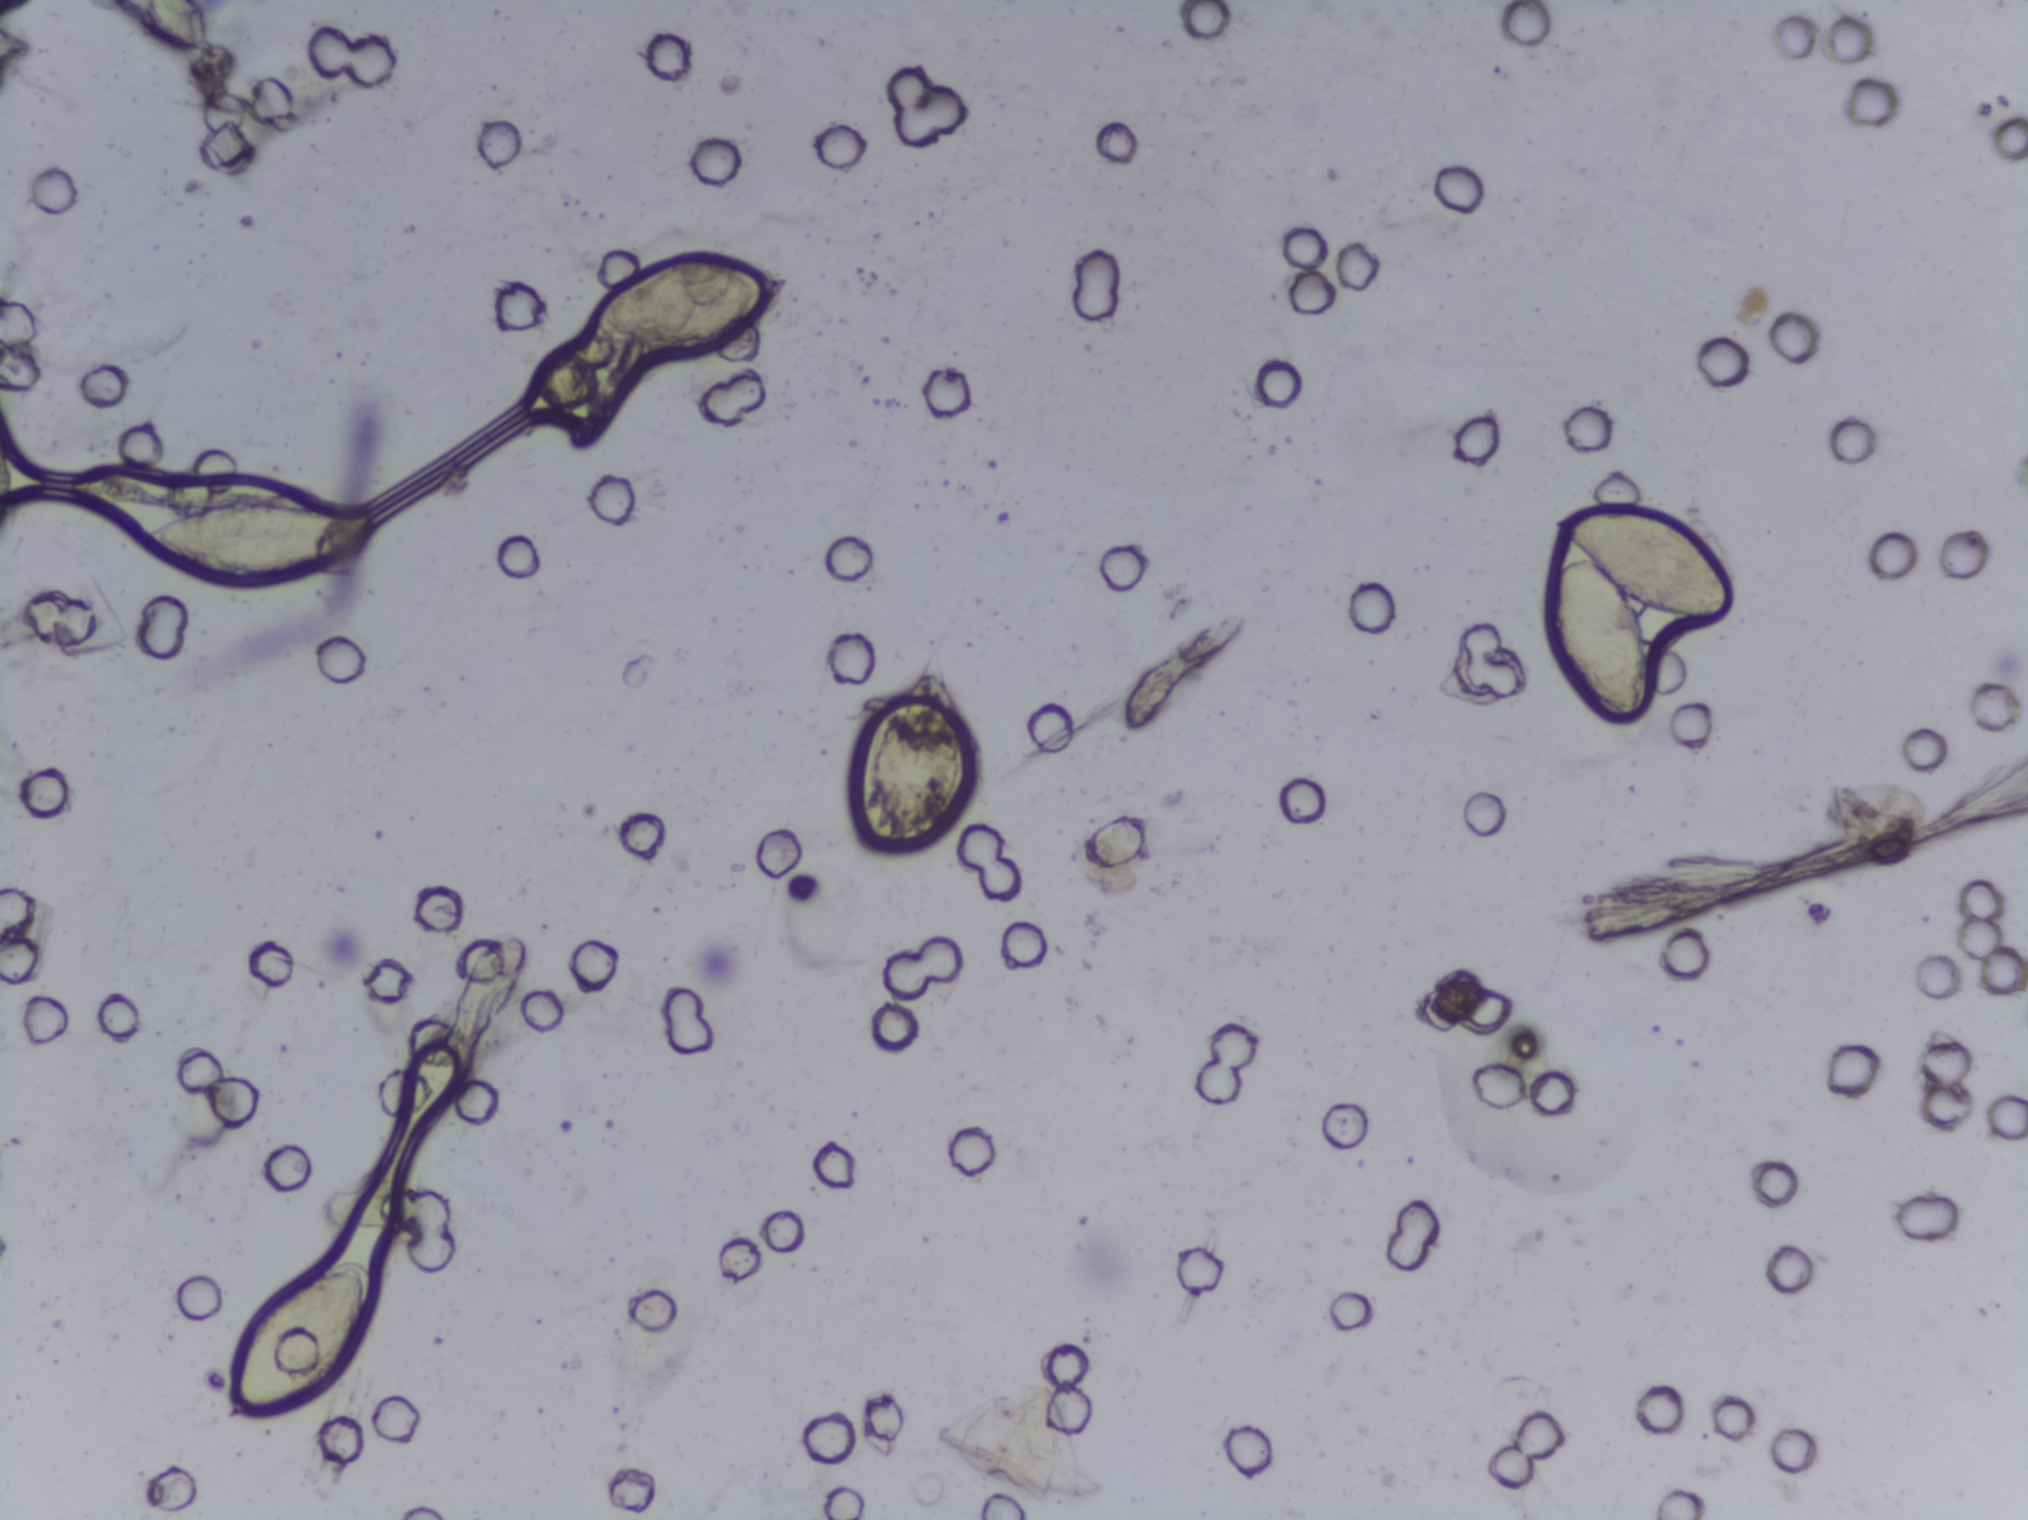
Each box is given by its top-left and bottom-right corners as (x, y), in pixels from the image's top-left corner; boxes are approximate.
Findings: five areas outlined as Schistosoma eggs. Locations, left to right: top-left (139, 502), bottom-right (371, 584); top-left (219, 1253), bottom-right (379, 1427); top-left (582, 257), bottom-right (787, 352); top-left (857, 644), bottom-right (960, 849); top-left (1540, 501), bottom-right (1735, 725). A single outlined area may contain several eggs.
Urine filtration membrane under a 4× objective, photographed by an automated digital microscope.